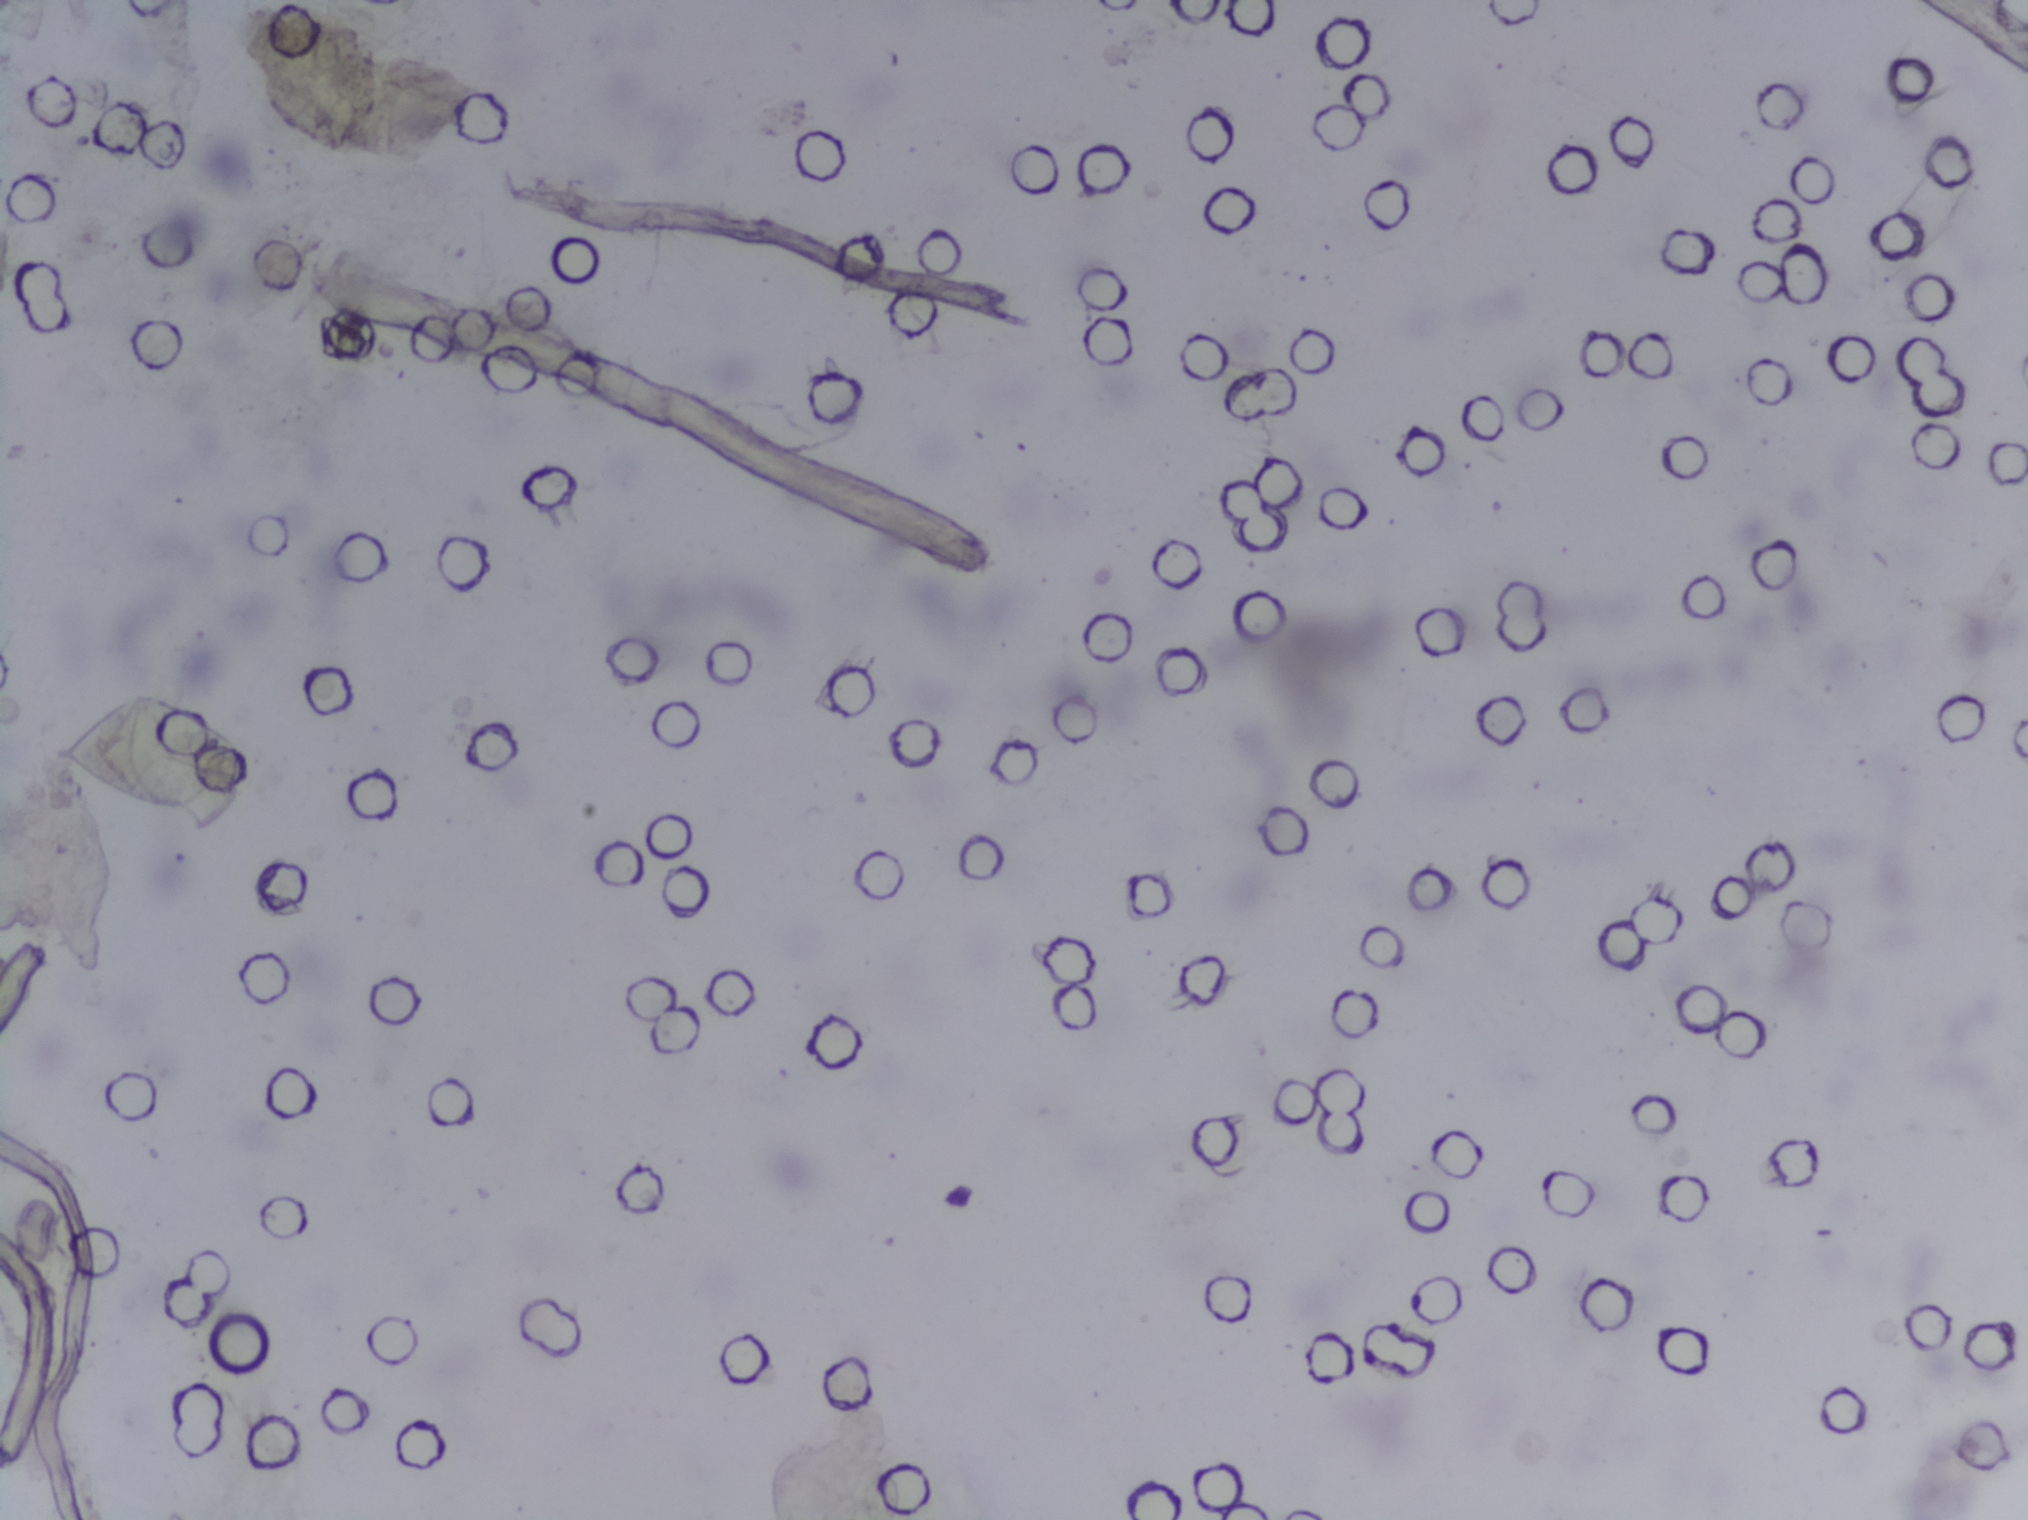
One field of view of a urine filter membrane, 4× objective, 2028 × 1520 pixels. Field of view: about 1.5 mm wide and 1.1 mm high.
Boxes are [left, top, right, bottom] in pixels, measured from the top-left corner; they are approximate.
The expert annotation outlines Schistosoma eggs at [39, 695, 255, 833]. An outlined area can hold more than one egg.